One field of view of a urine filter membrane, 4× objective, 2028 × 1520 pixels.
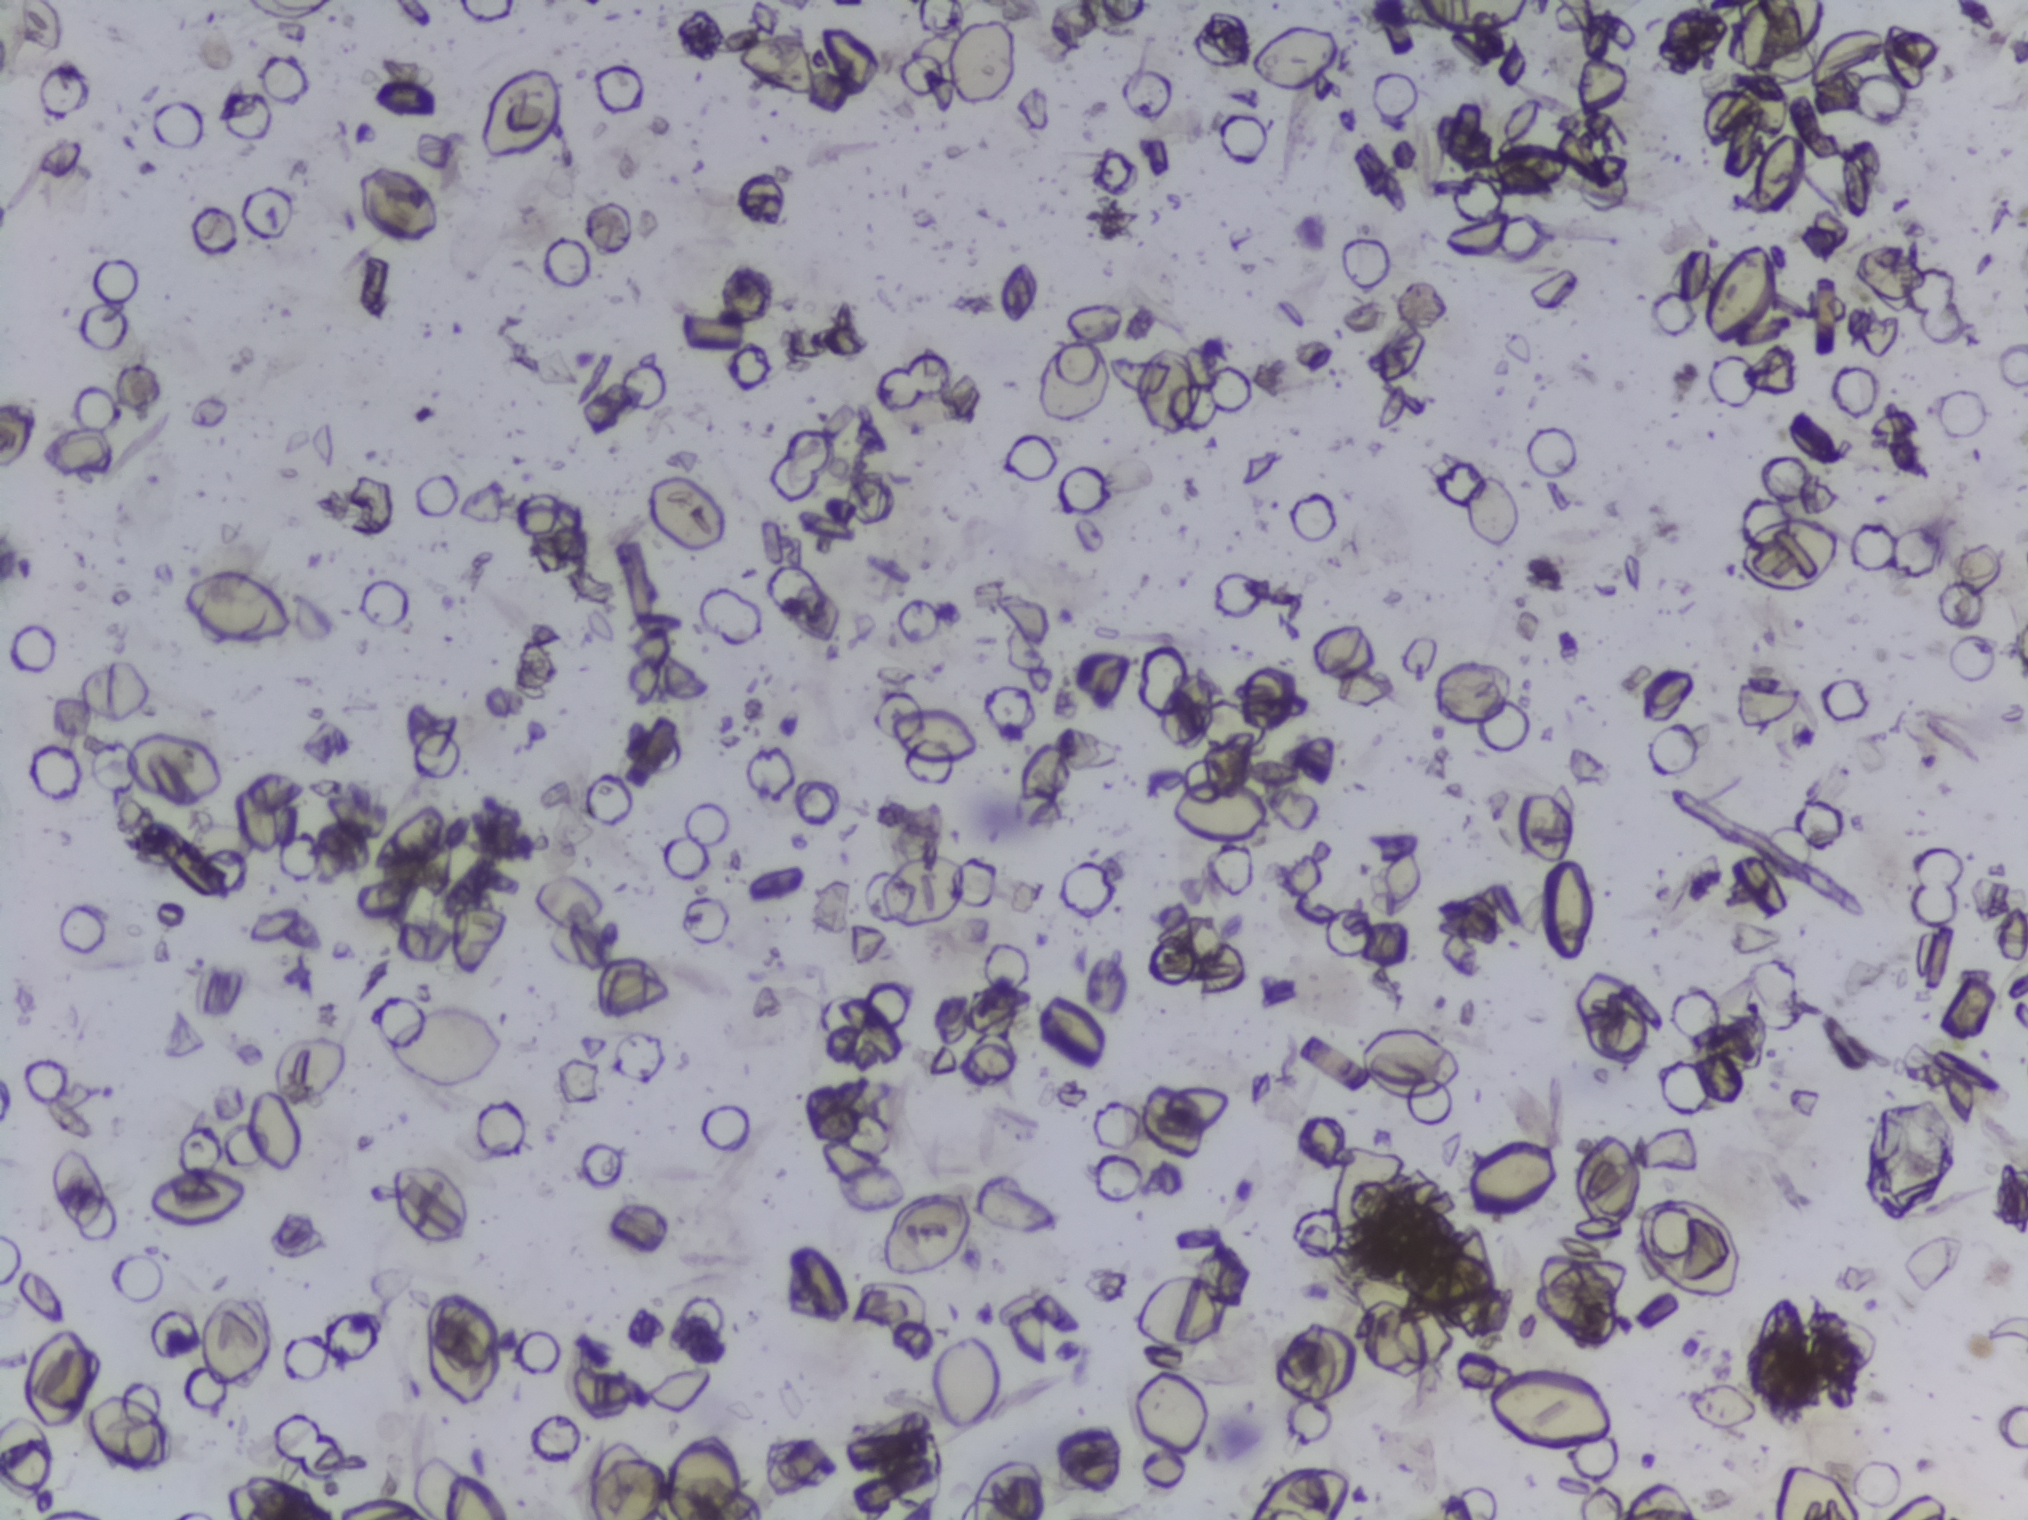
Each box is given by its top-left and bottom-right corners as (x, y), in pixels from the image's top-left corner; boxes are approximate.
The expert annotation marks no Schistosoma egg in this field of view.